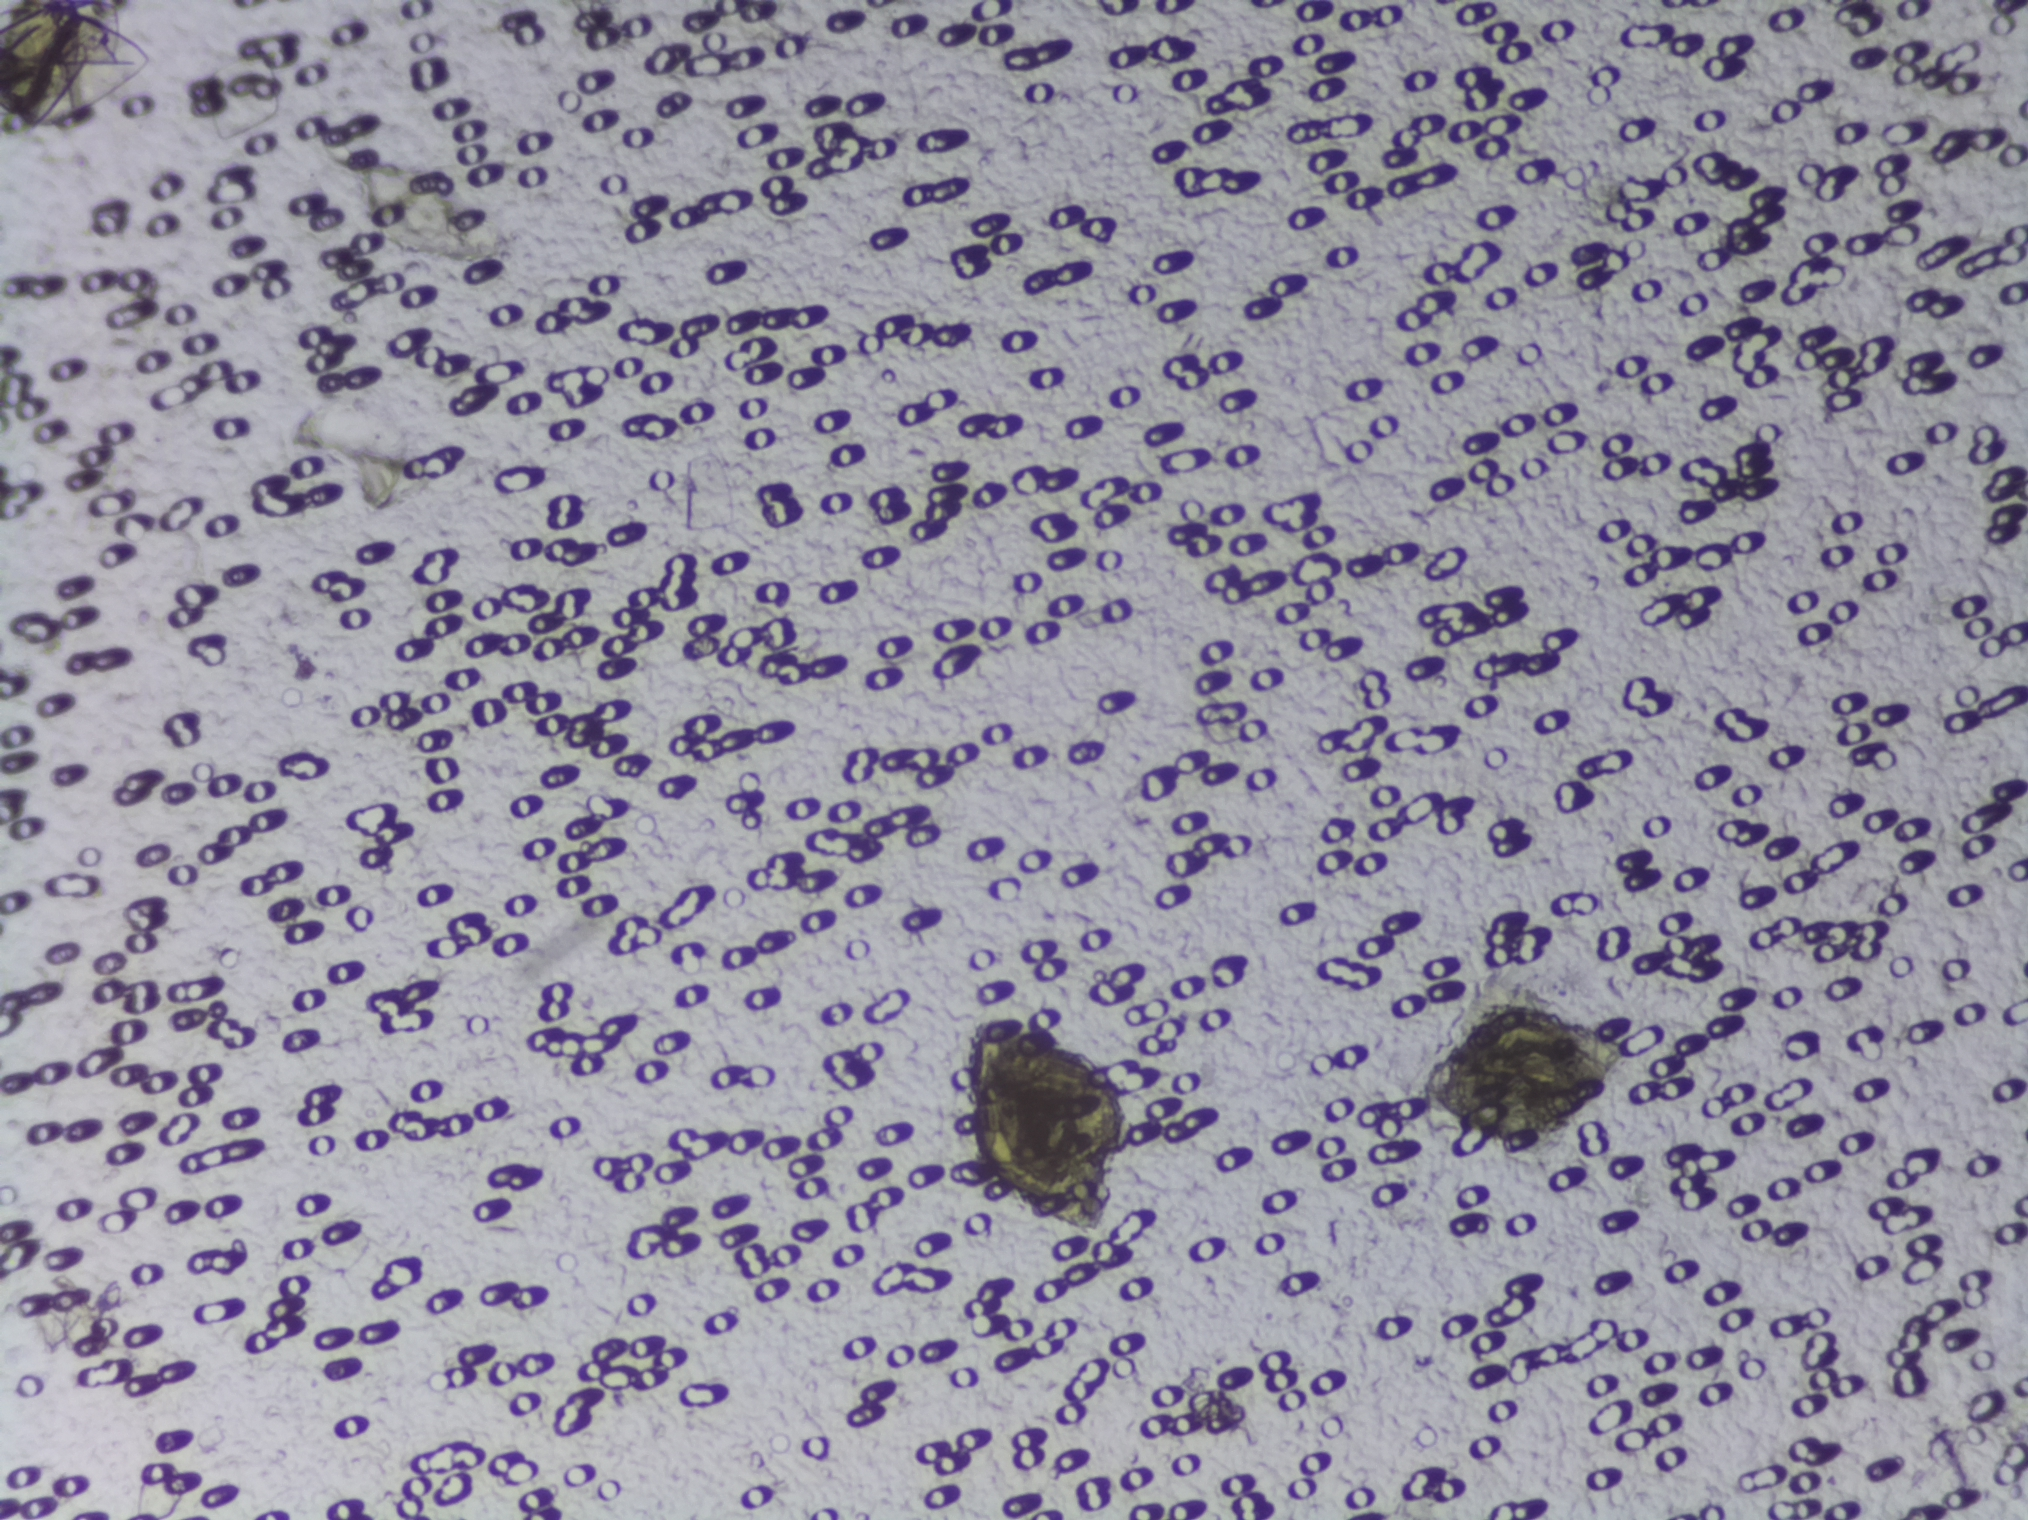
Microscope photograph (4× objective) of a membrane that a urine sample was filtered through.
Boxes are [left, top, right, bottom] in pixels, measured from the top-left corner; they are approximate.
No Schistosoma egg is outlined in this image's expert annotation.